Photomicrograph of a urine filtration membrane, 4× objective. The field of view is about 1.5 mm × 1.1 mm.
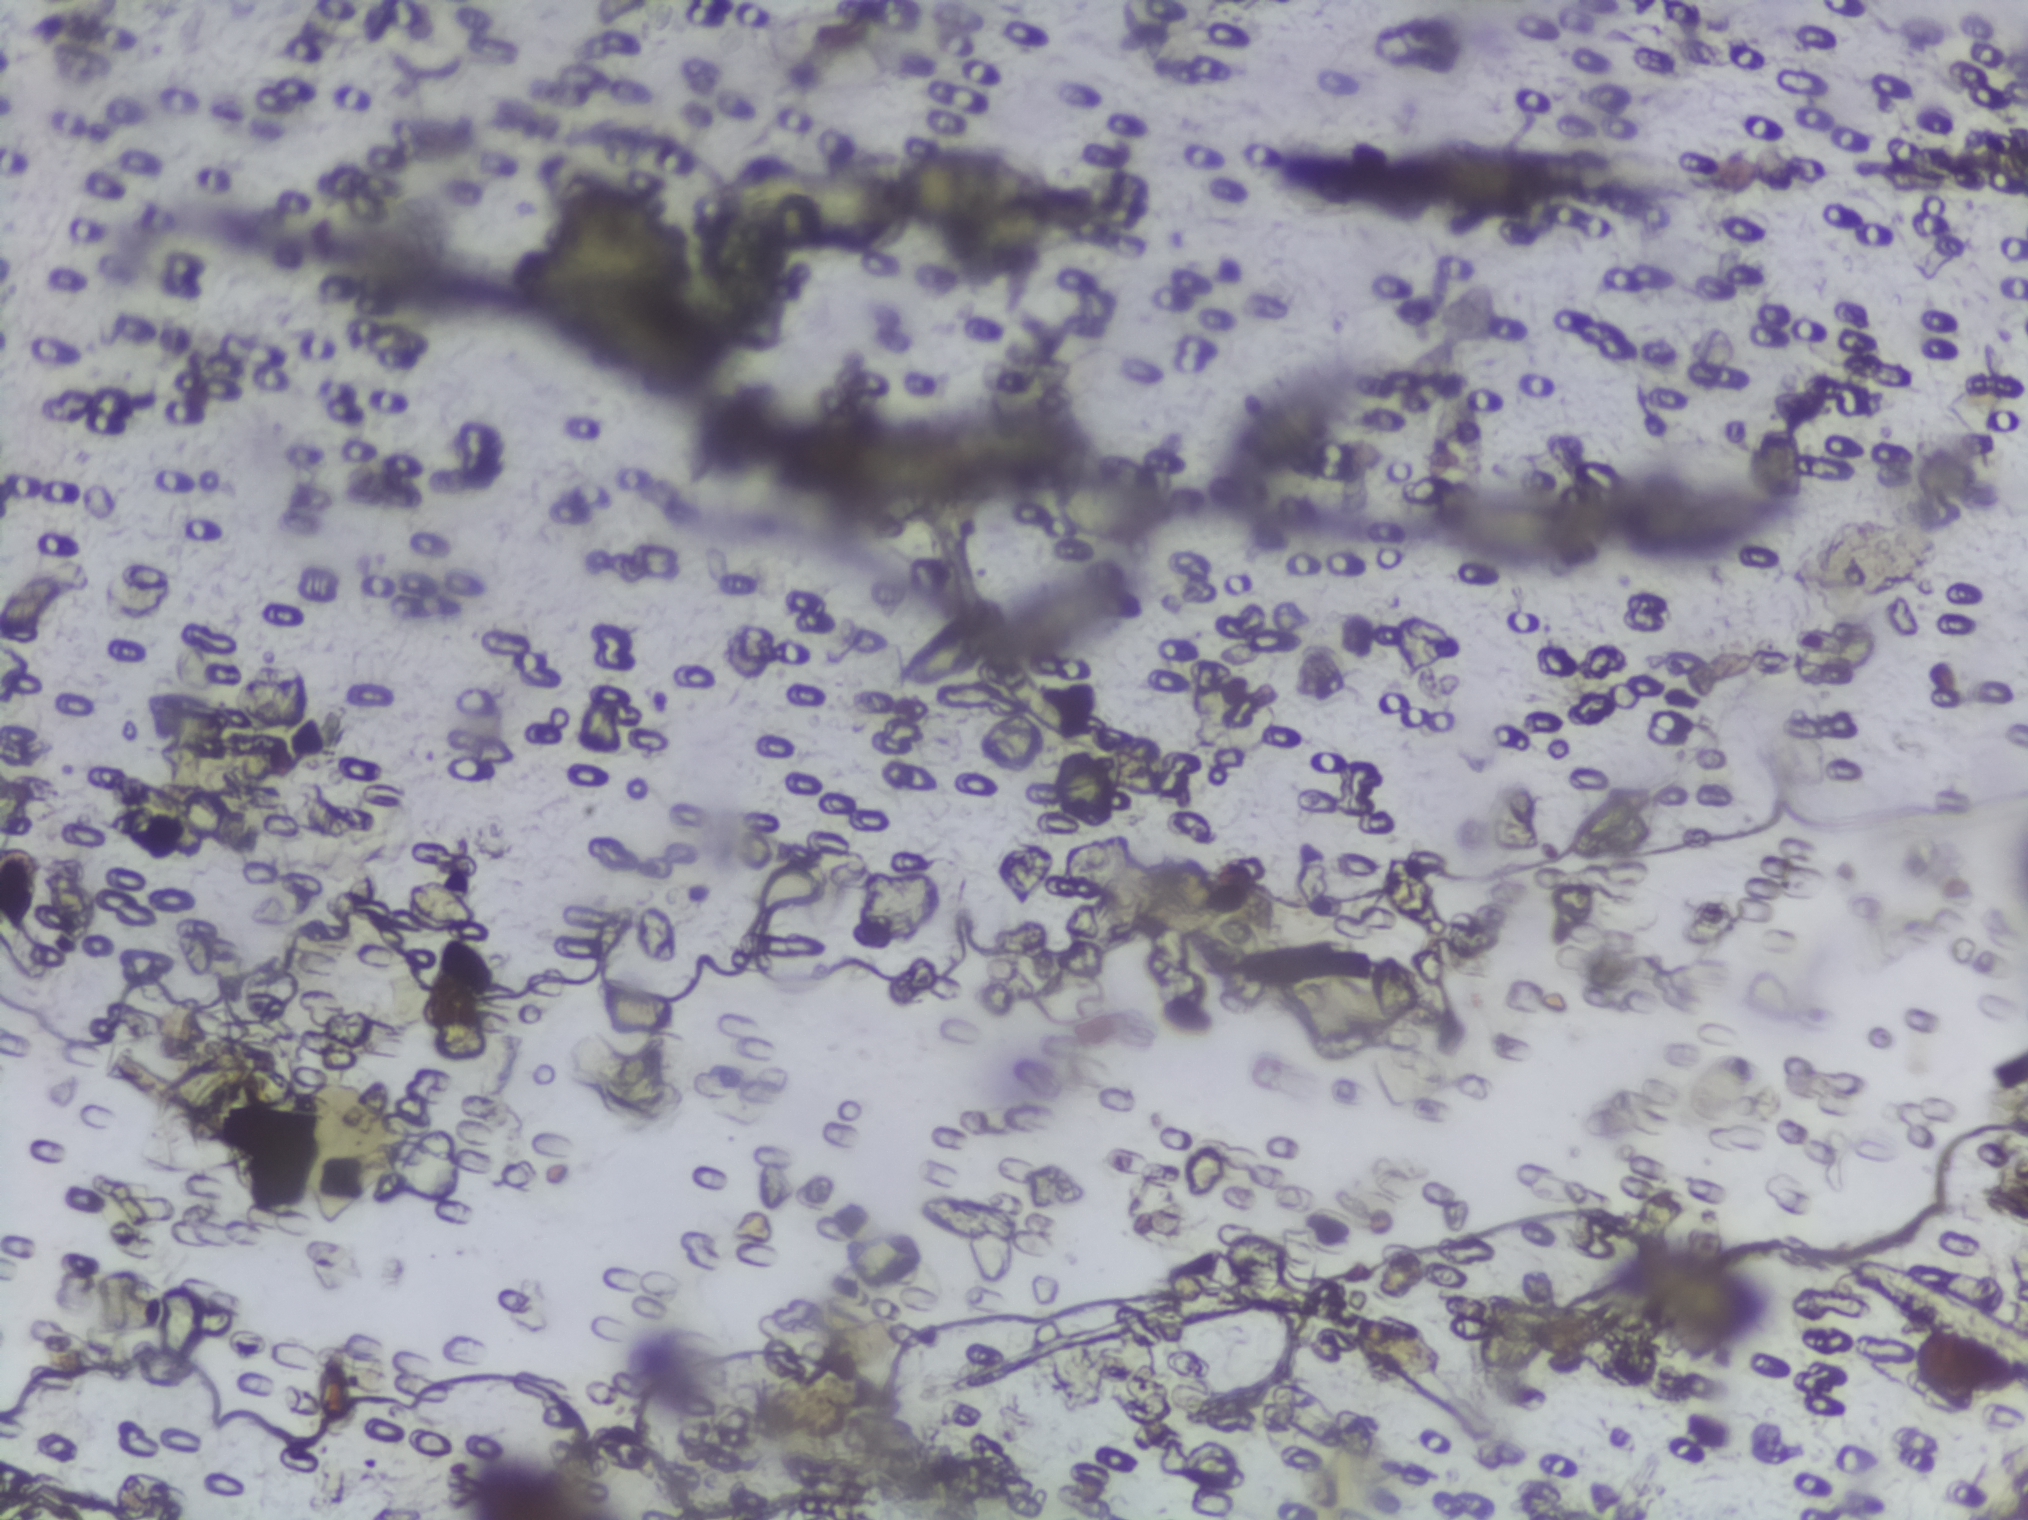
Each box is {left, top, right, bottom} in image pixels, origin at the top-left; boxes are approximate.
Areas outlined as Schistosoma eggs: {688, 149, 1041, 262}. Marked pixels, not the box around them: about 0.8% of the image. Eggs that touch can end up inside the same outlined area.